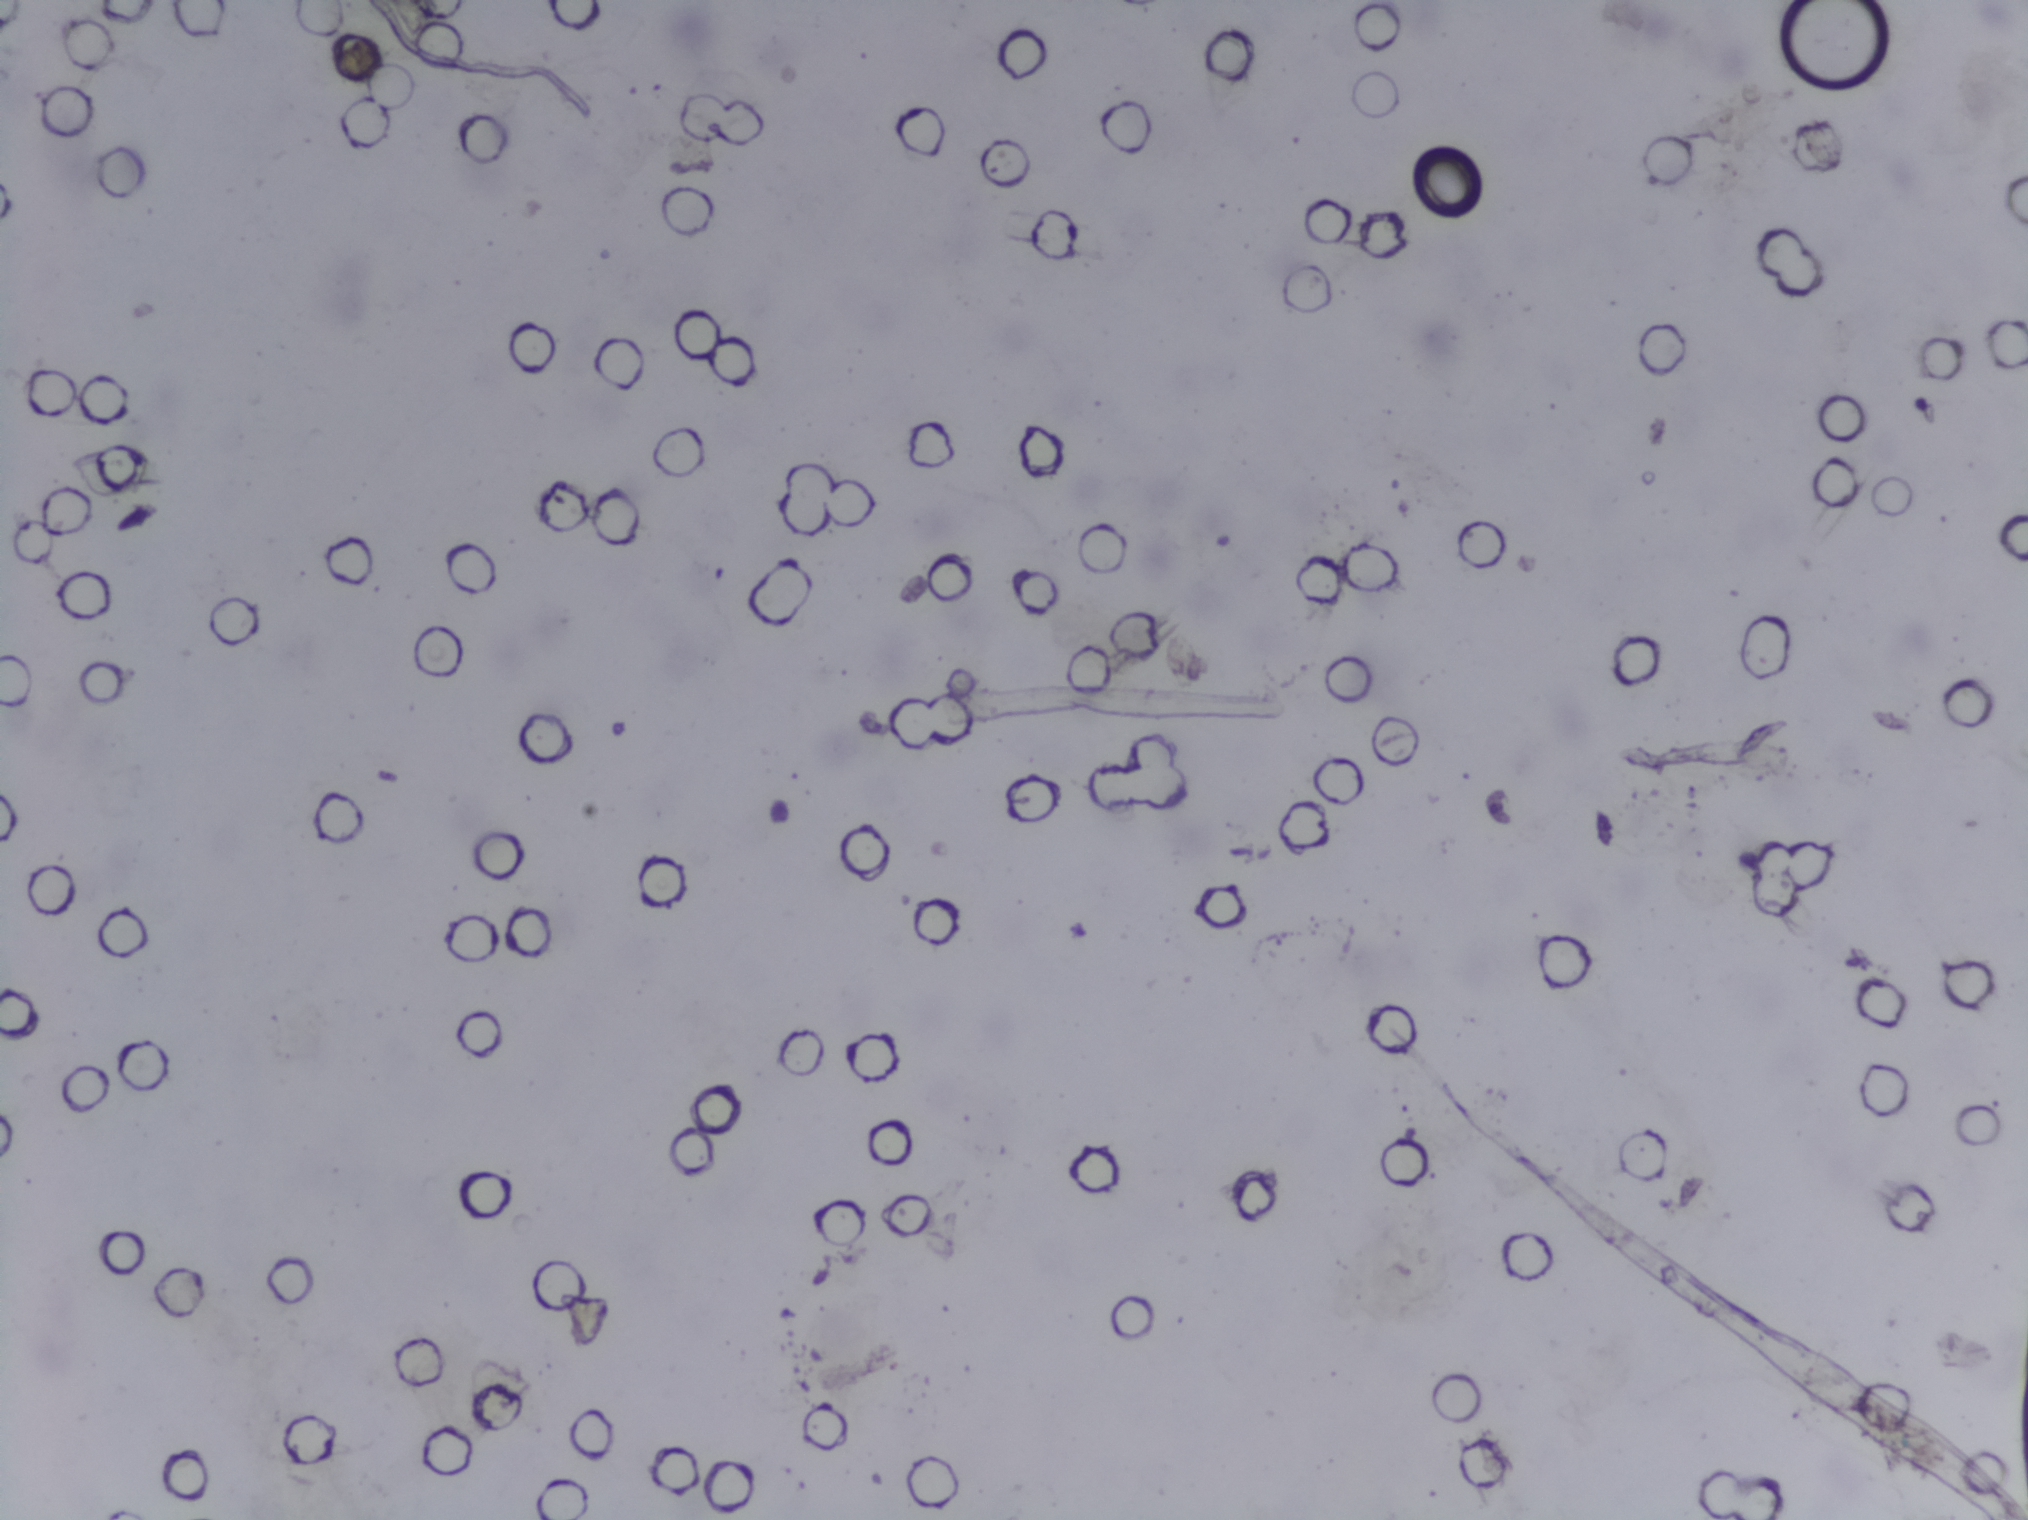
One field of view of a urine filter membrane, 4× objective, 2028 × 1520 pixels. The field of view is about 1.5 mm × 1.1 mm.
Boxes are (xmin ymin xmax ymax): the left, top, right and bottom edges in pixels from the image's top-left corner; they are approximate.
The expert annotation outlines no Schistosoma egg in this image.